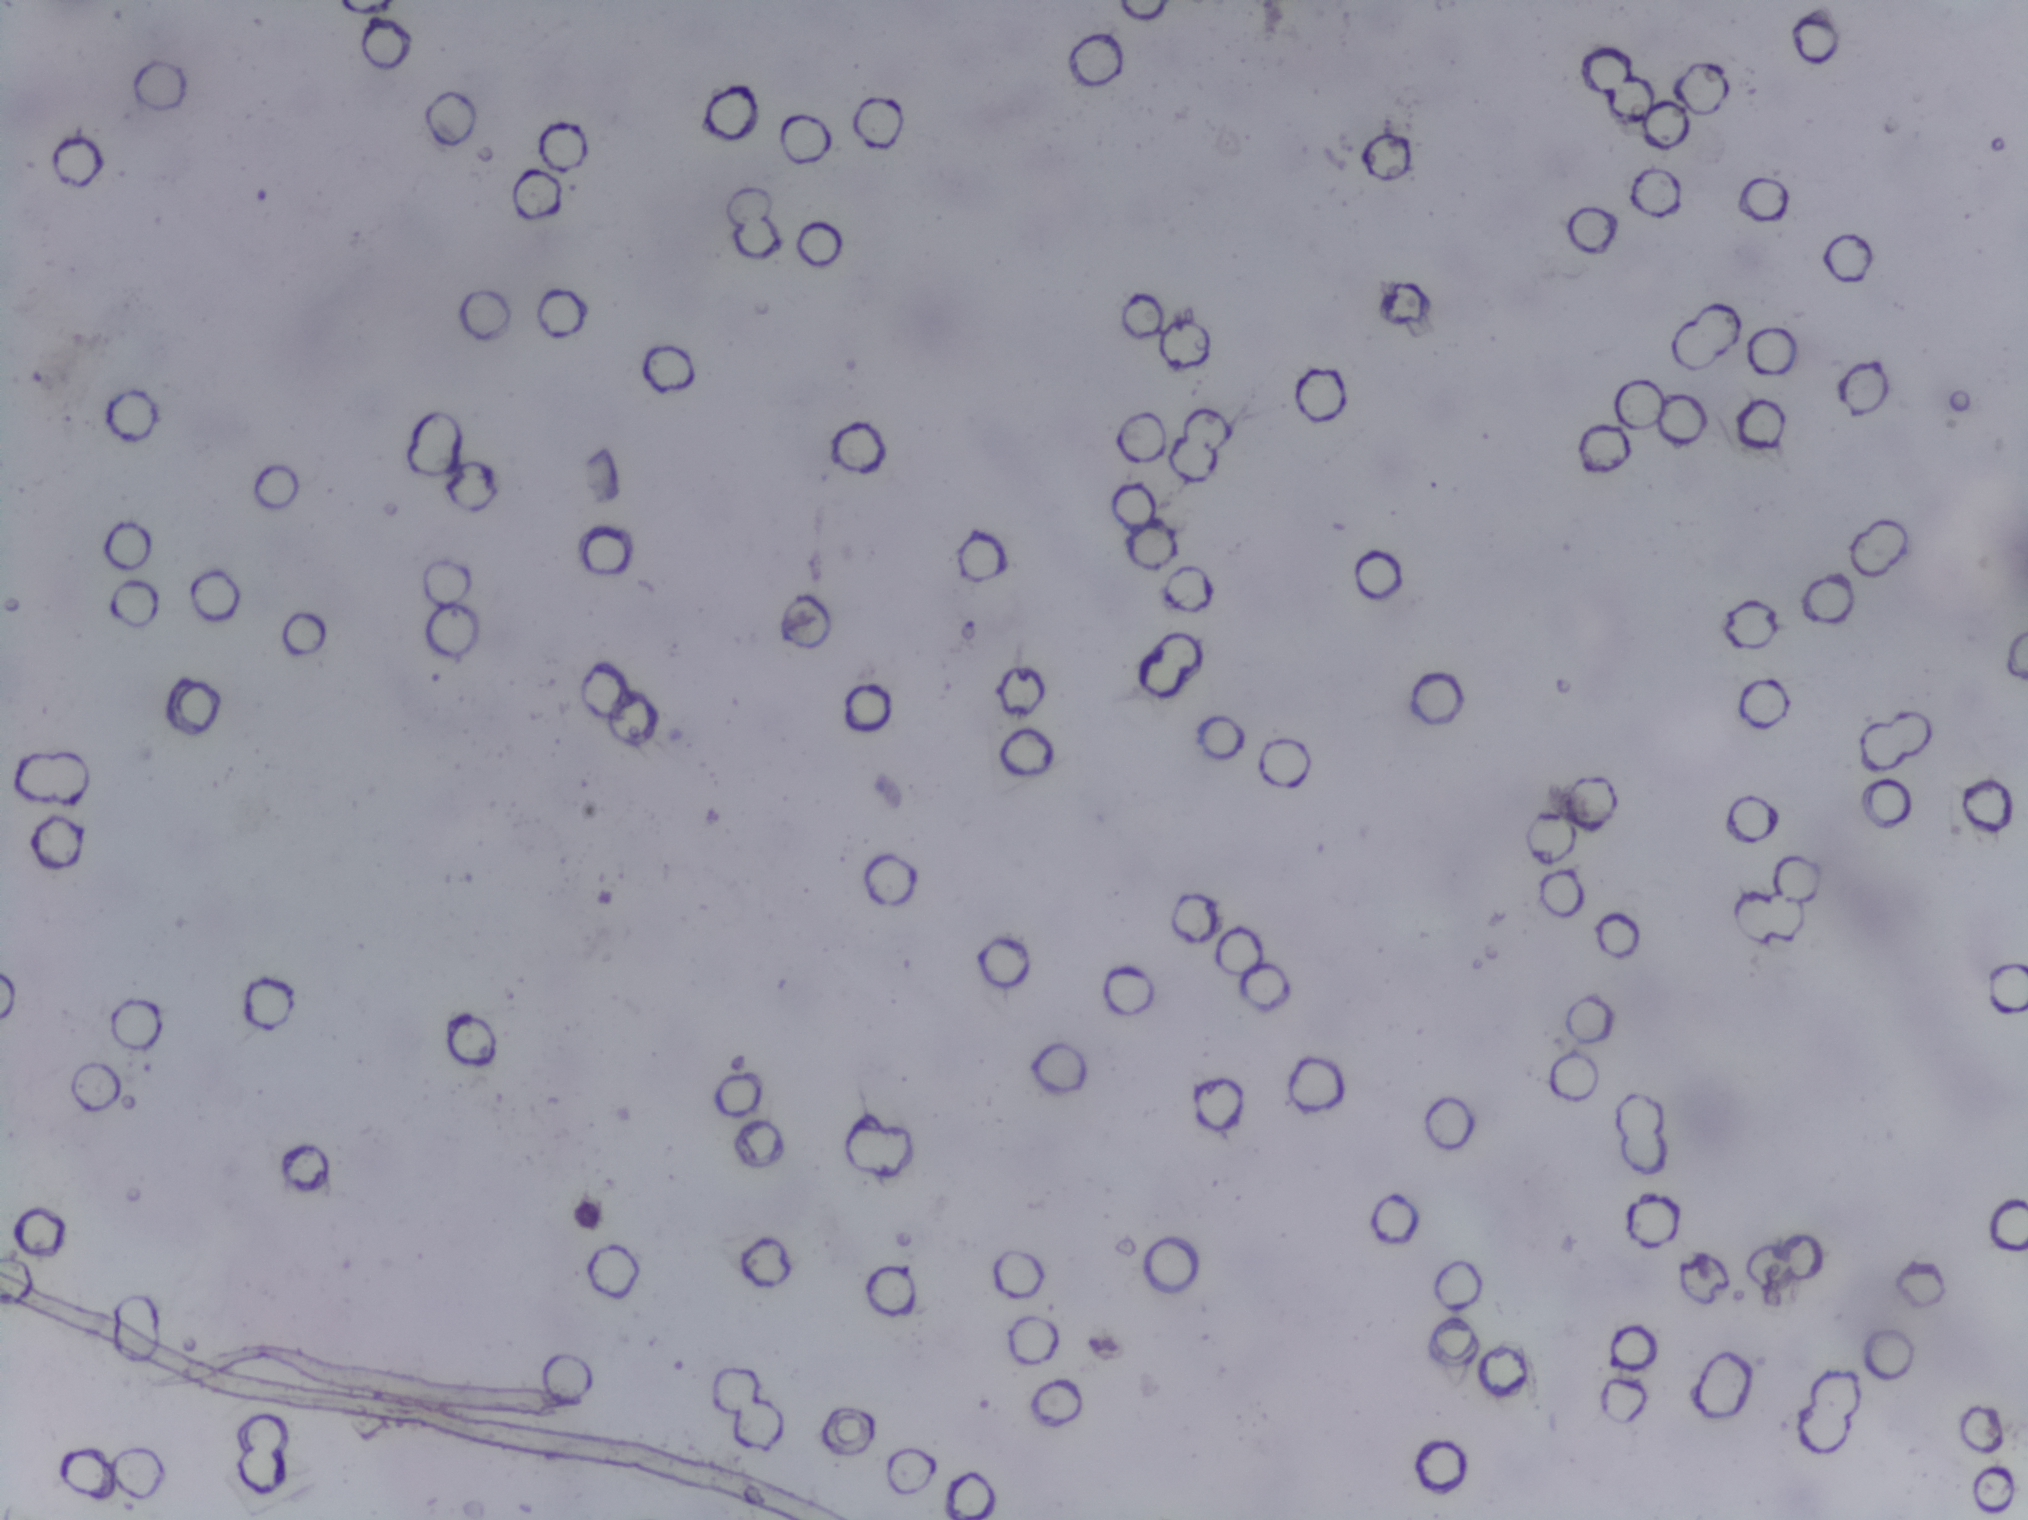
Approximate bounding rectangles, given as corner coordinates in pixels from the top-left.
The expert annotation outlines no Schistosoma egg in this image.
Photomicrograph of a urine filtration membrane, 4× objective.